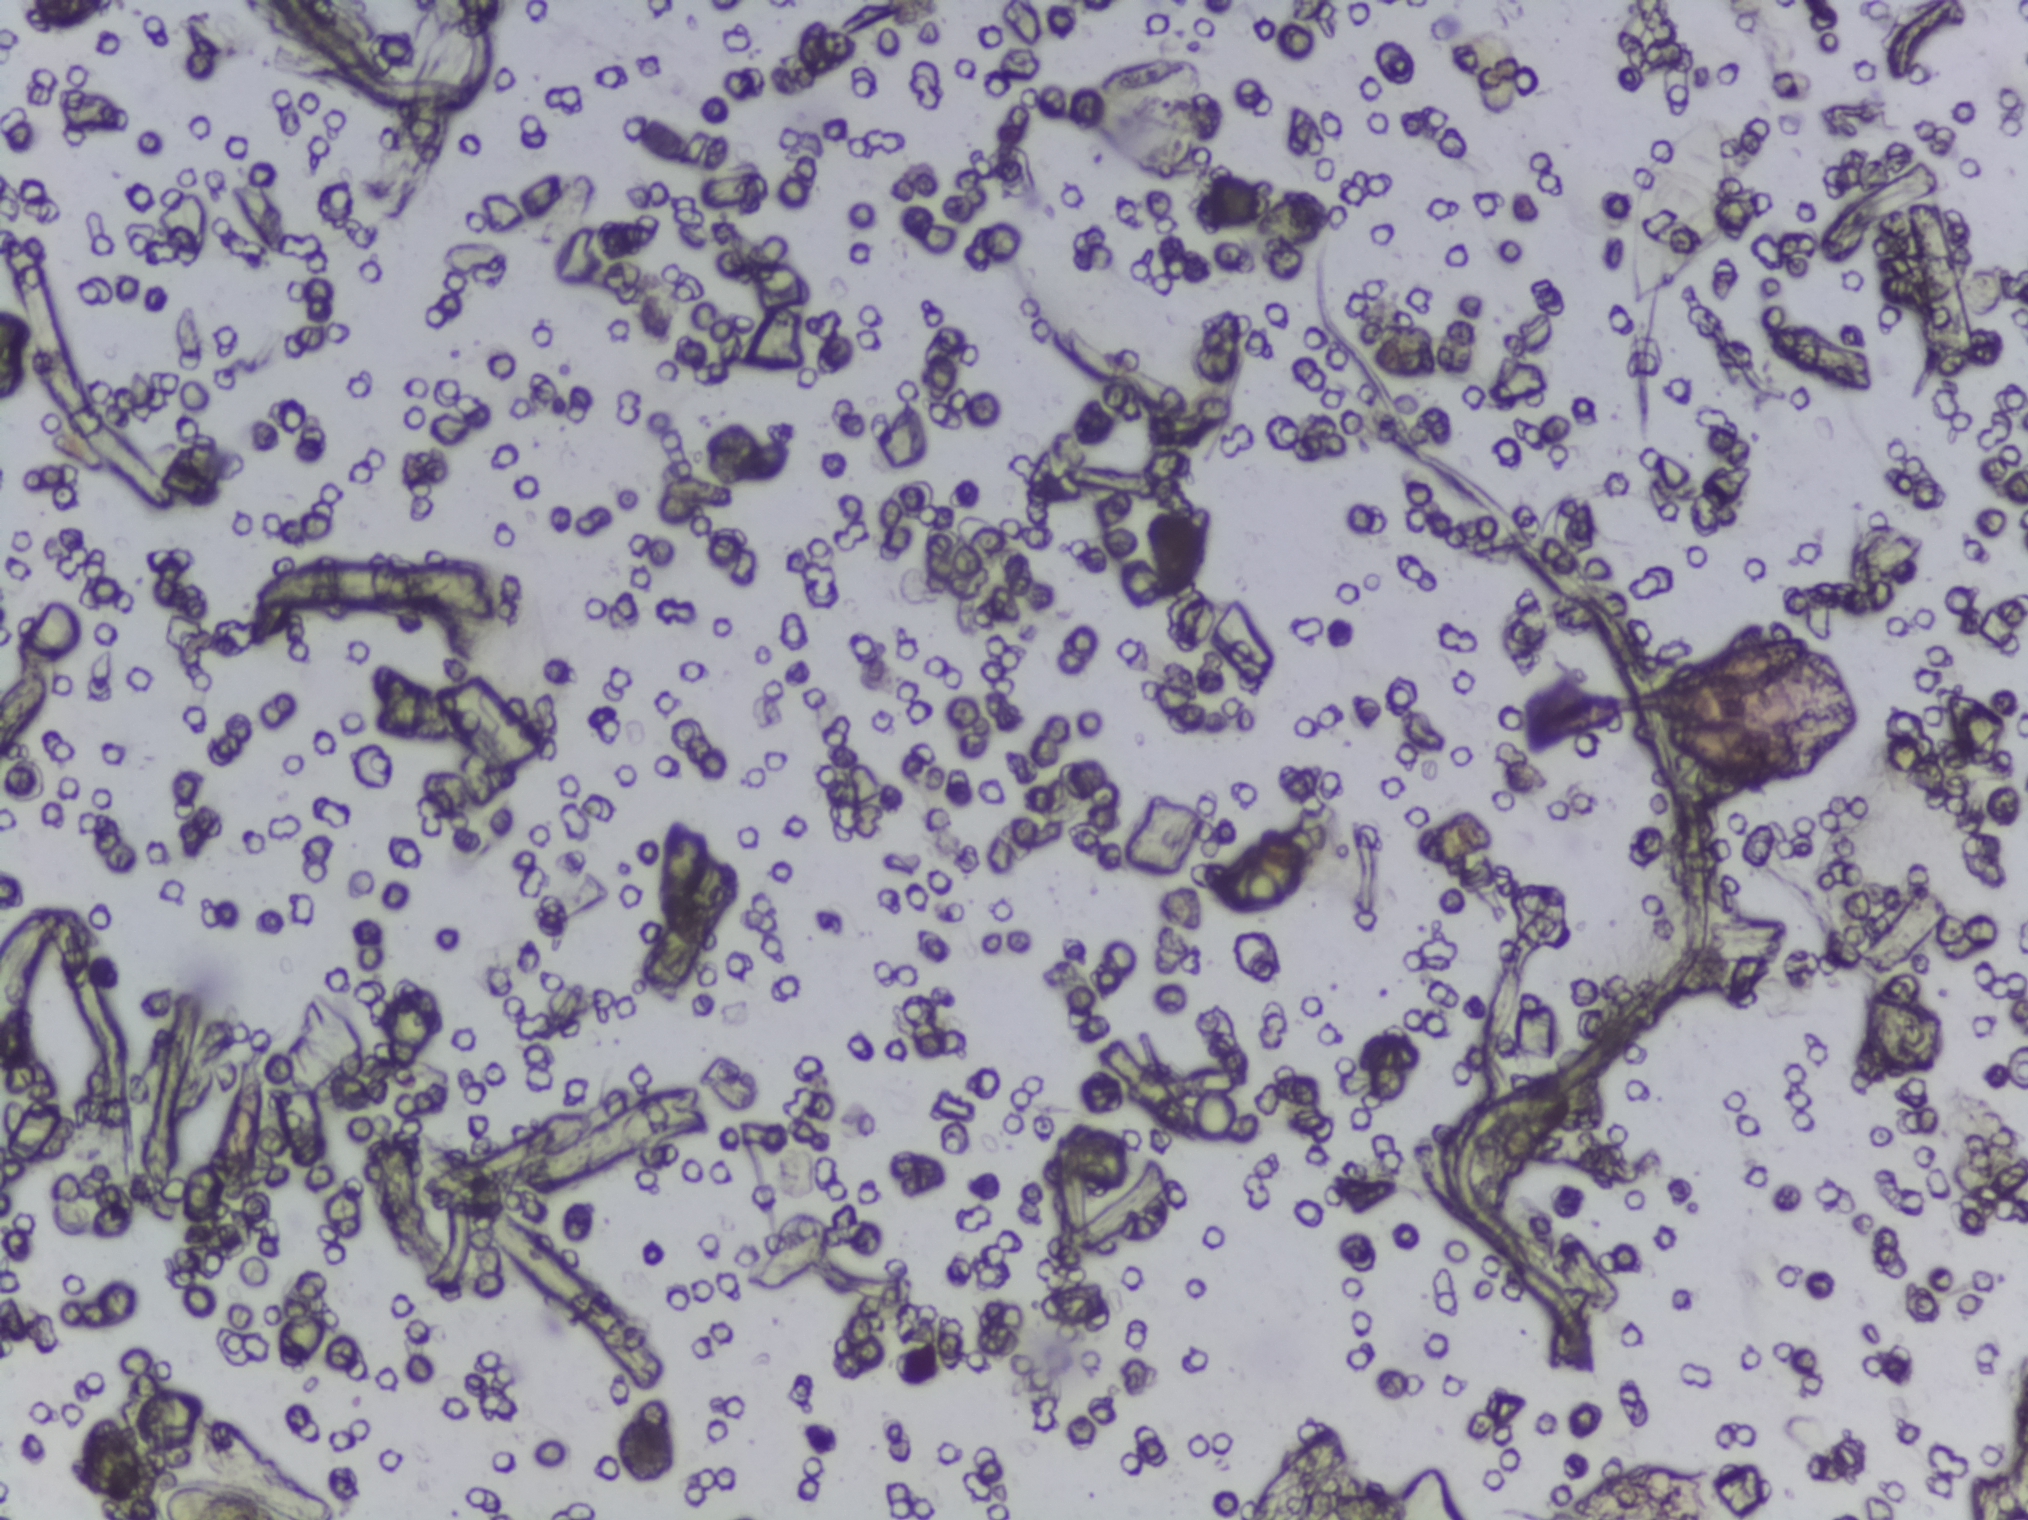
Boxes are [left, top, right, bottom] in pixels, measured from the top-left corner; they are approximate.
Two areas of this image are outlined as Schistosoma eggs, from left to right: [142, 1480, 290, 1519] (reaching the bottom edge of the frame) and [1623, 116, 1739, 312]. A single outlined area may contain several eggs.
Urine filtration membrane under a 4× objective, photographed by an automated digital microscope.